Photograph from an automated digital microscope: urine filter membrane, 4× objective.
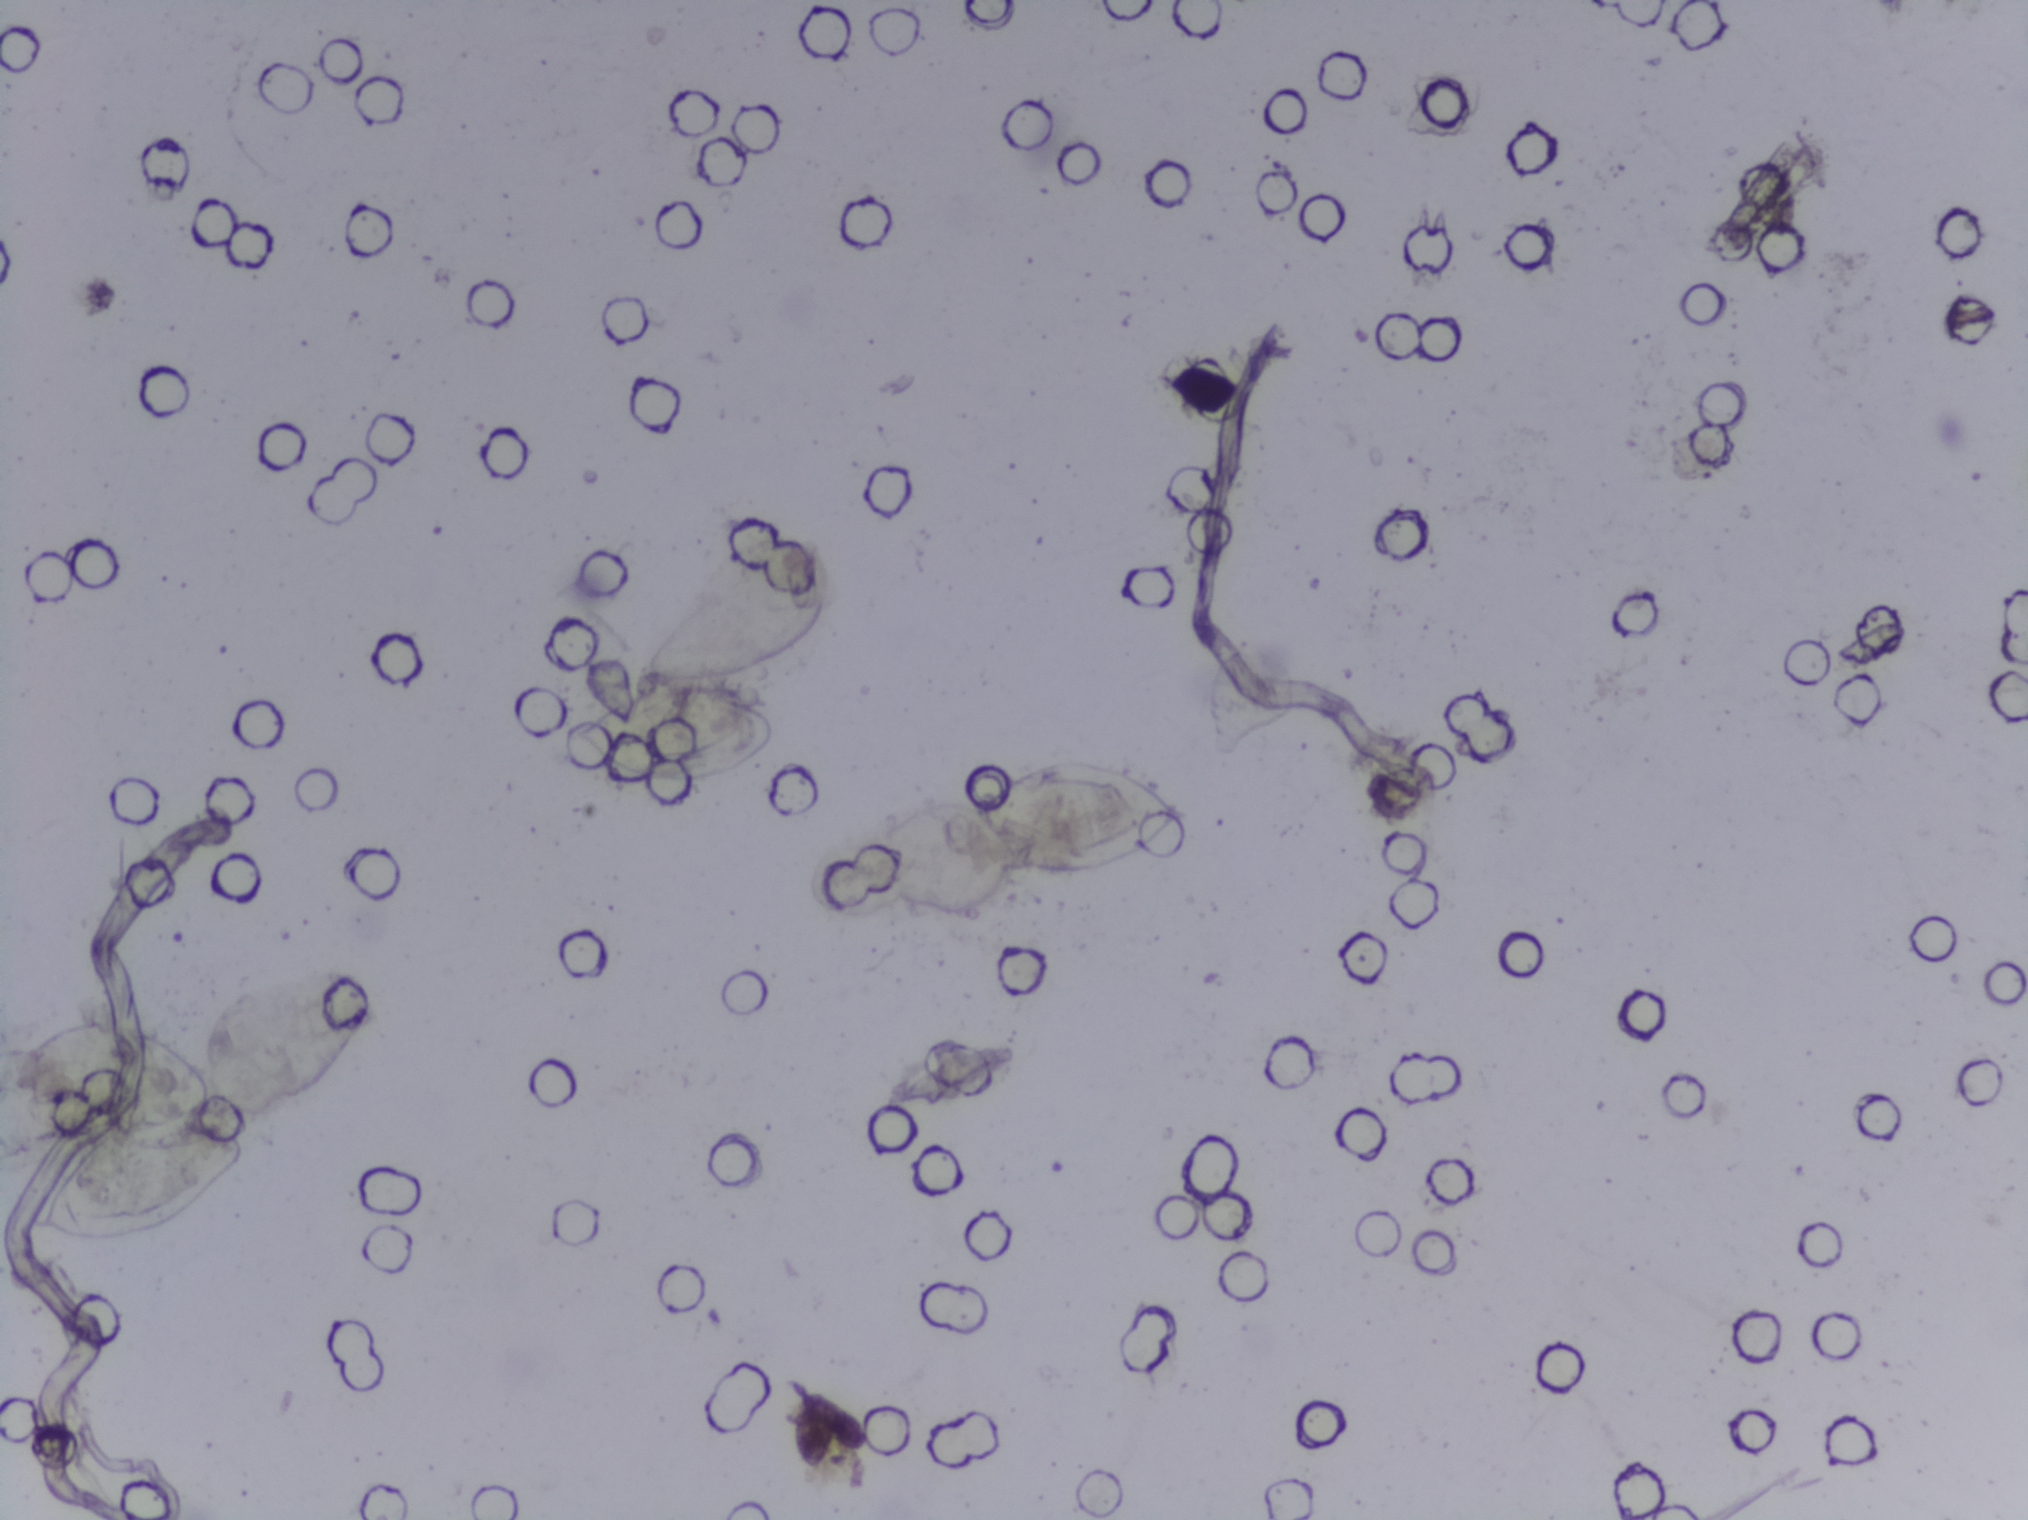
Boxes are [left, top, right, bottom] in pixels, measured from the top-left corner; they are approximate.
The expert annotation outlines Schistosoma eggs at [5, 1012, 247, 1239]; [563, 684, 778, 785]; [937, 757, 1192, 877] (left to right). Eggs that touch can end up inside the same outlined area. Any one outlined egg may, rarely, be S. mansoni rather than S. haematobium.